Photomicrograph of a urine filtration membrane, 4× objective.
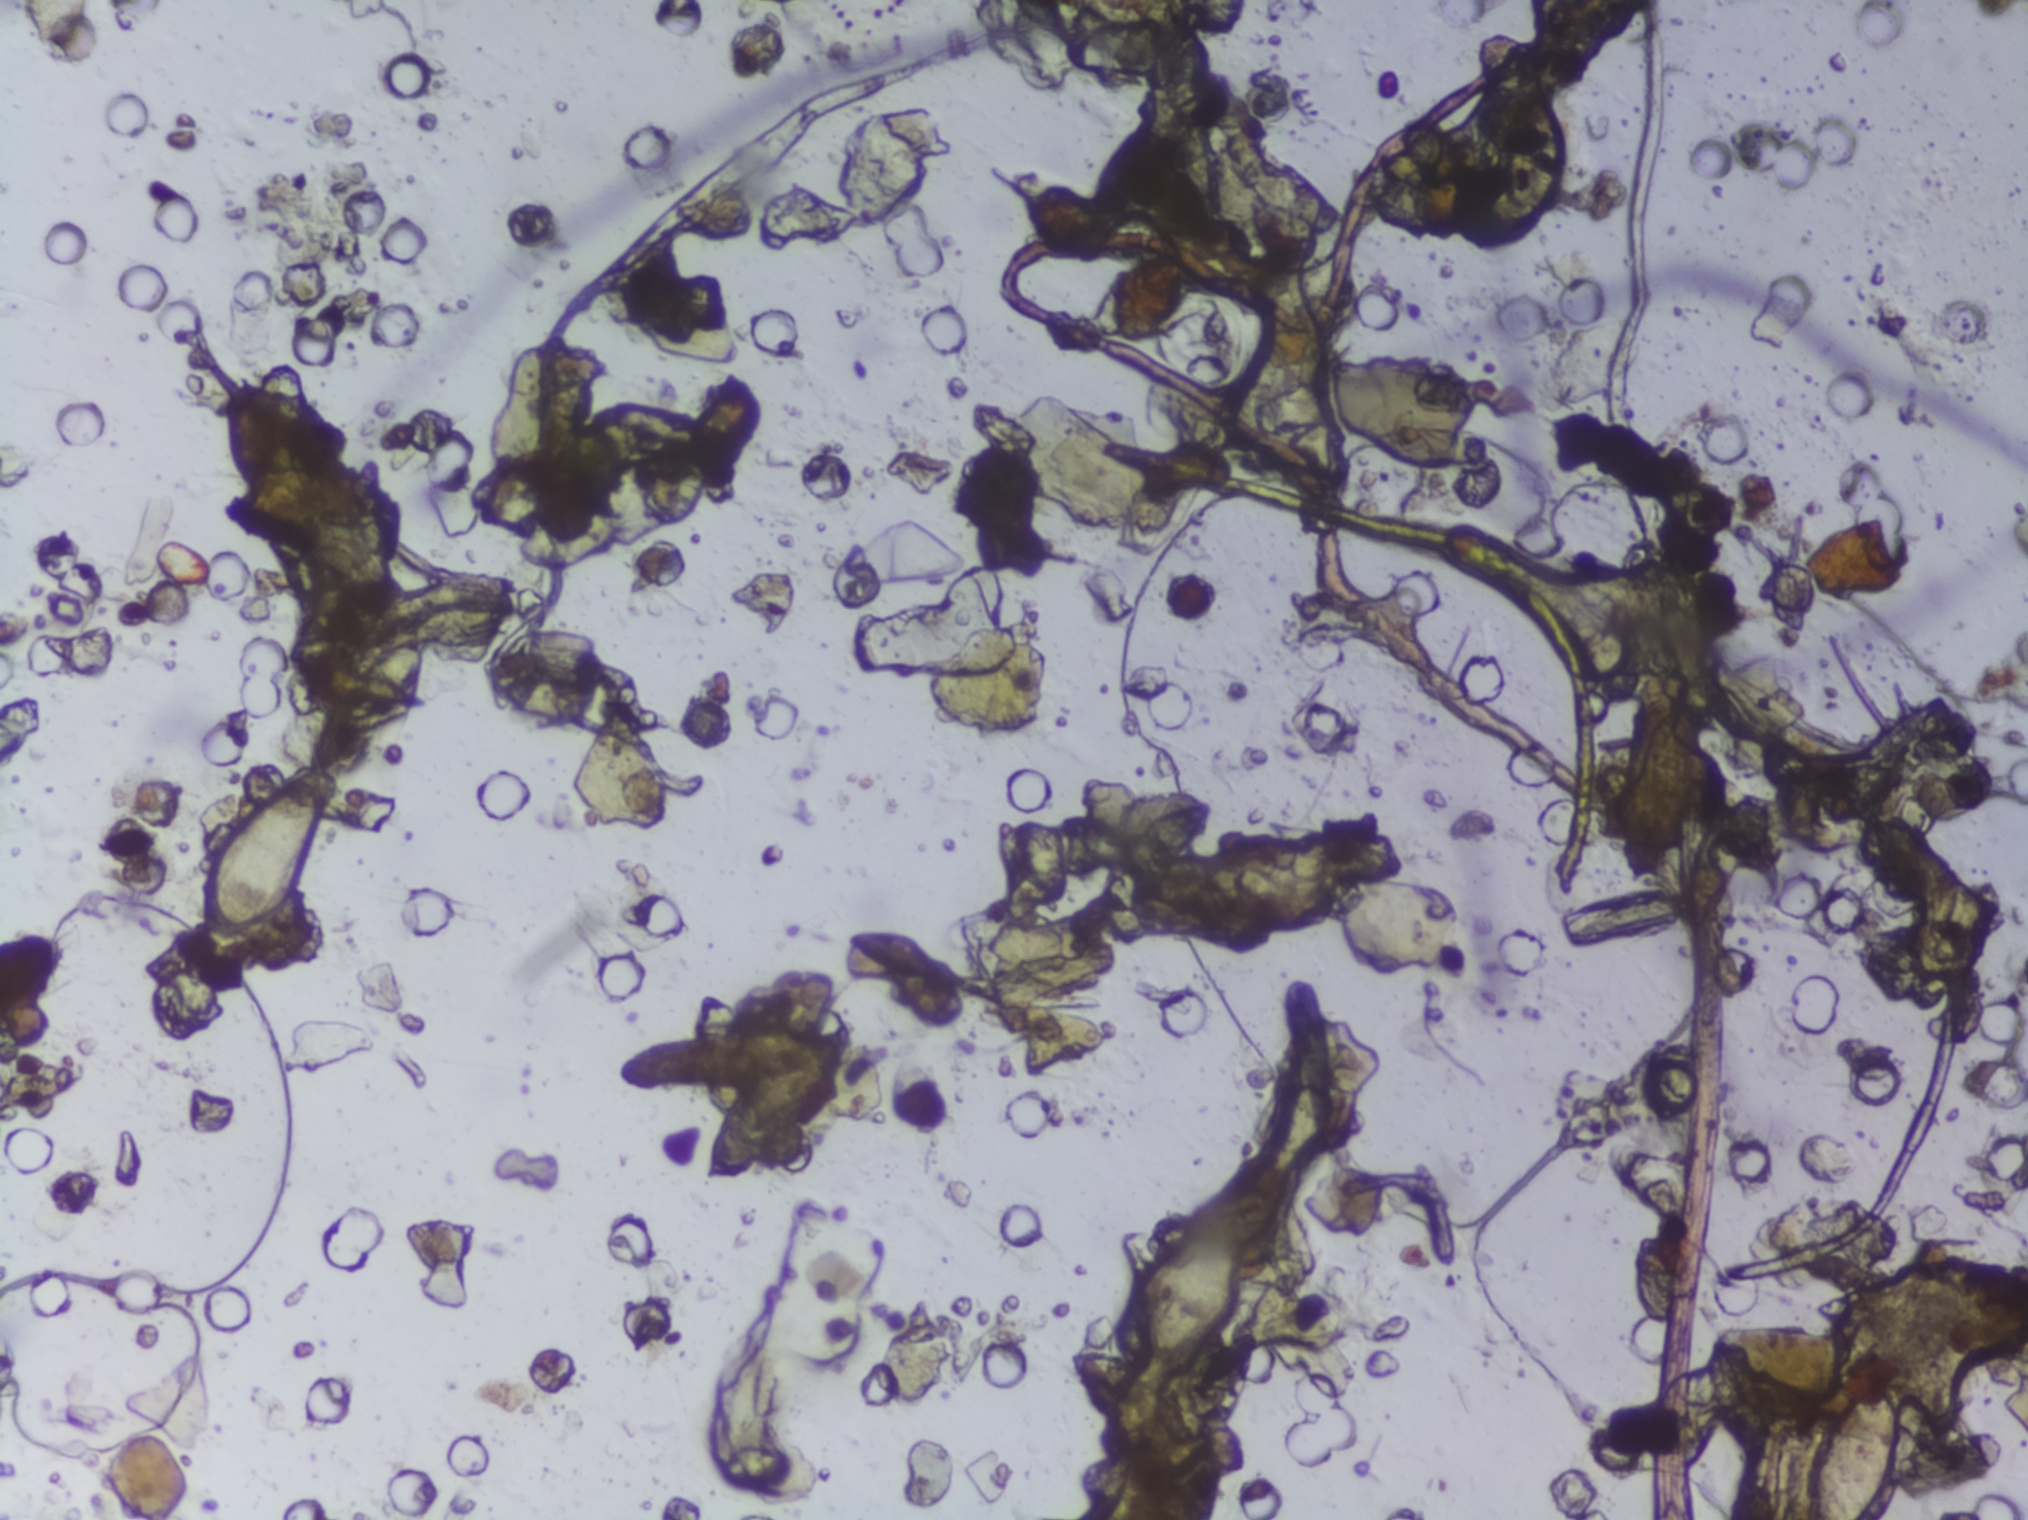
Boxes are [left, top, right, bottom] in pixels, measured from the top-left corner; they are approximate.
Schistosoma eggs are outlined in five areas of this image, listed from left to right: [192, 761, 329, 966]; [696, 1015, 864, 1183]; [1070, 1350, 1247, 1477]; [1477, 76, 1565, 238]; [1790, 1367, 1897, 1519] (reaching the bottom edge of the frame). A single outlined area may contain several eggs.